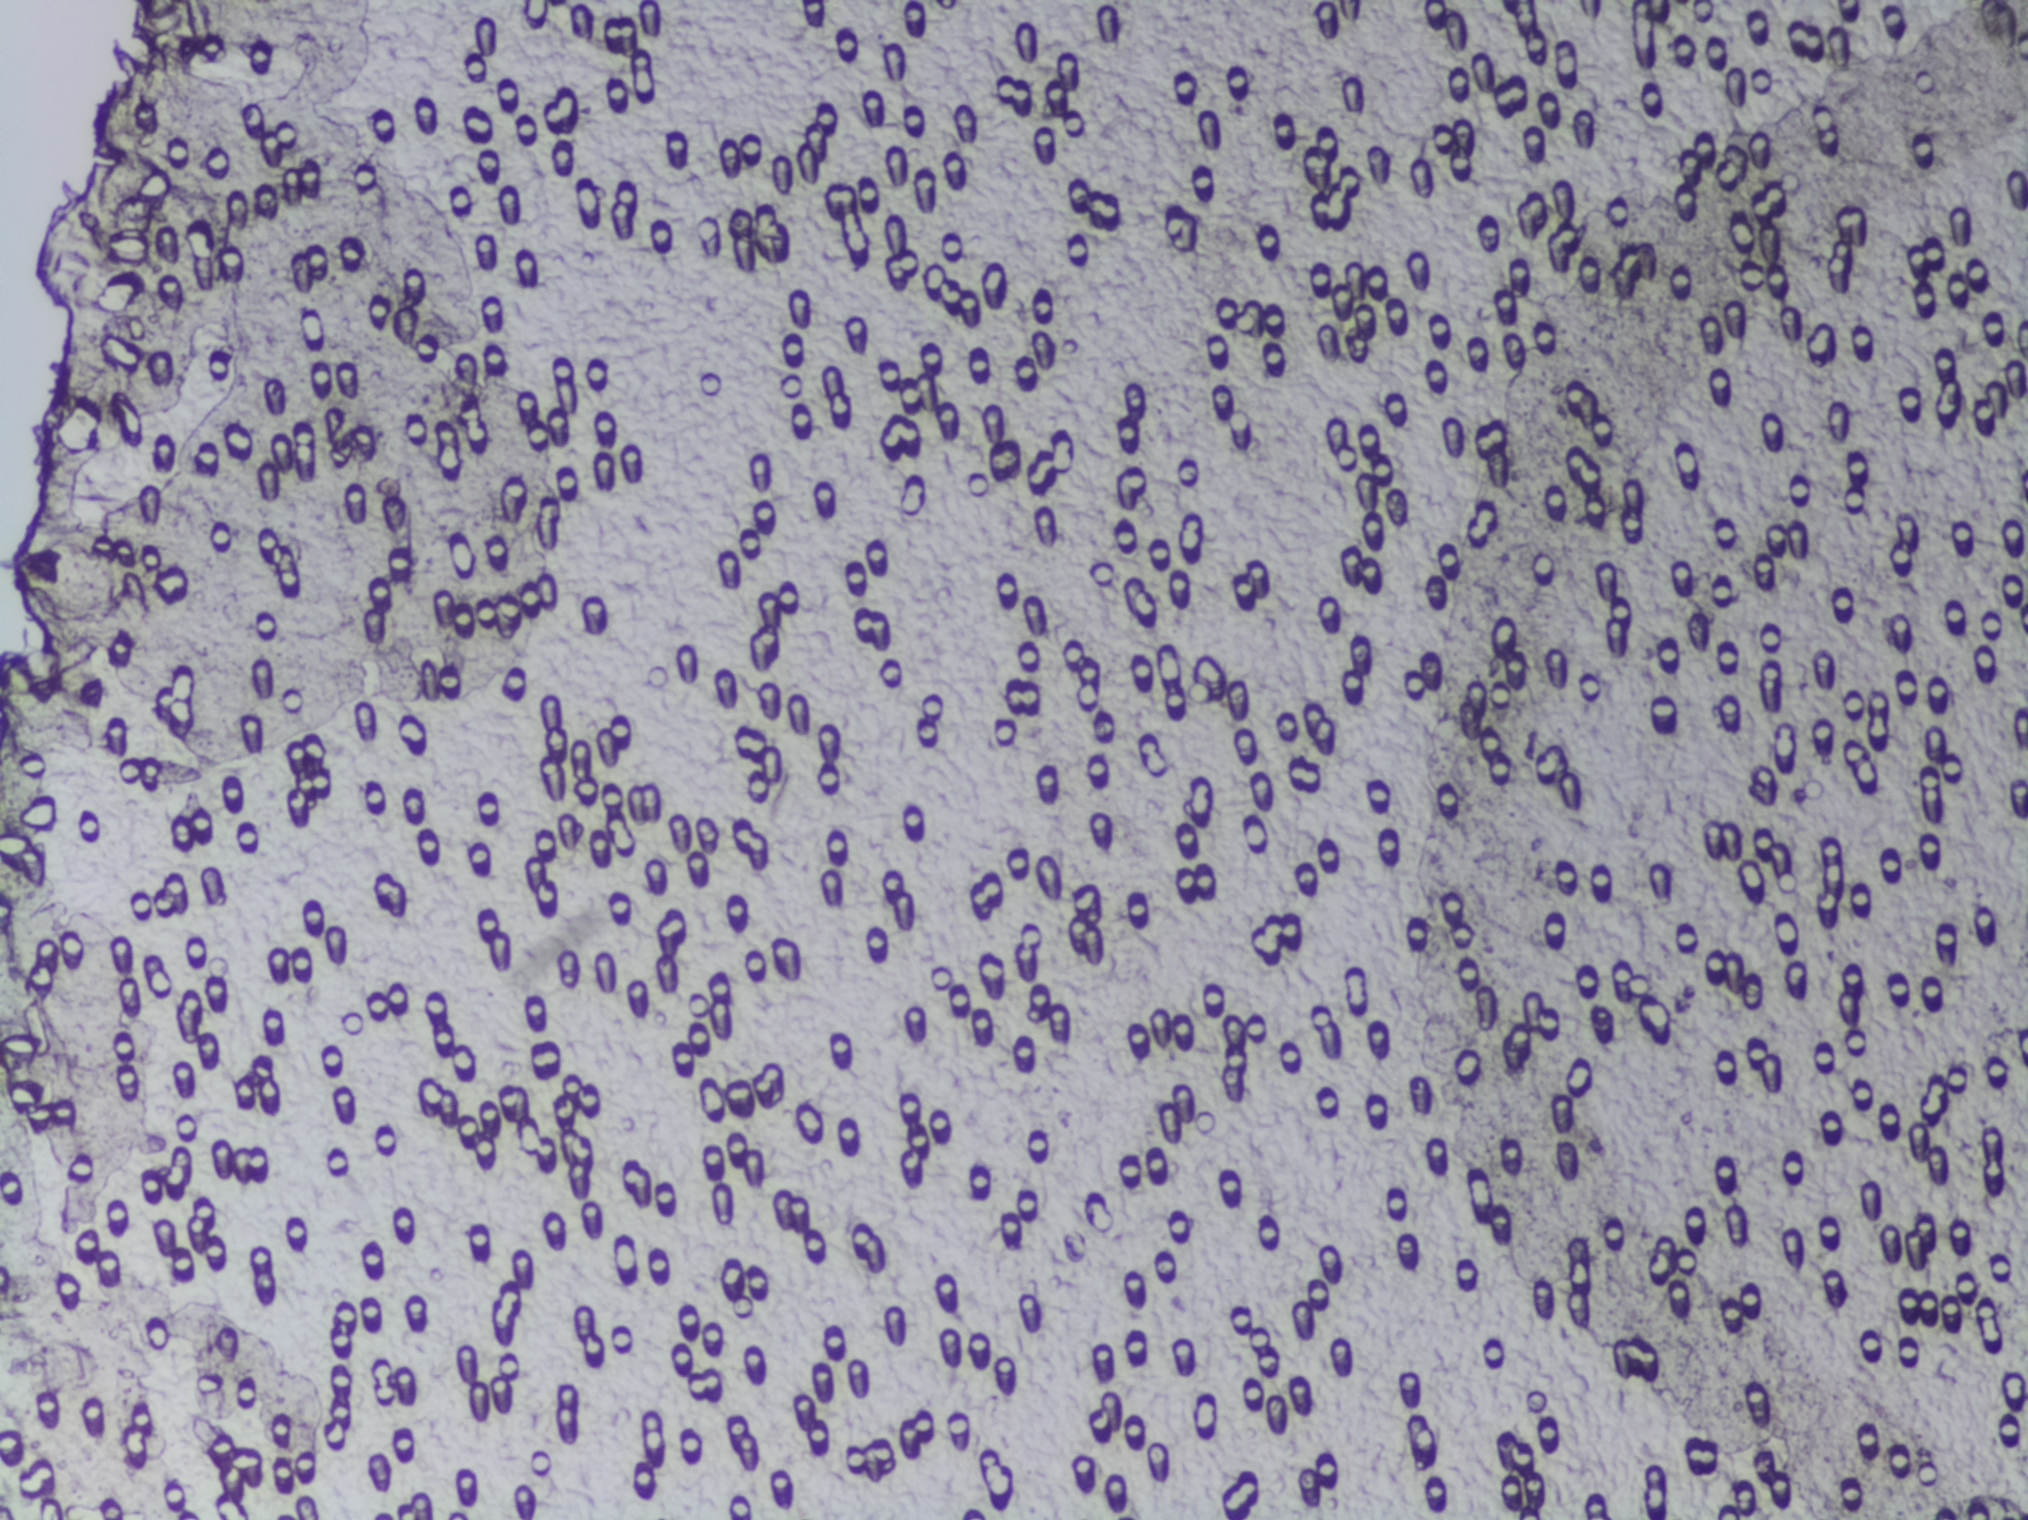
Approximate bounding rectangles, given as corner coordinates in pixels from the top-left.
The expert annotation marks no Schistosoma egg in this field of view.
One field of view of a urine filter membrane, 4× objective, 2028 × 1520 pixels. The image covers about 1.5 × 1.1 mm of the membrane.